Microscope photograph (4× objective) of a membrane that a urine sample was filtered through.
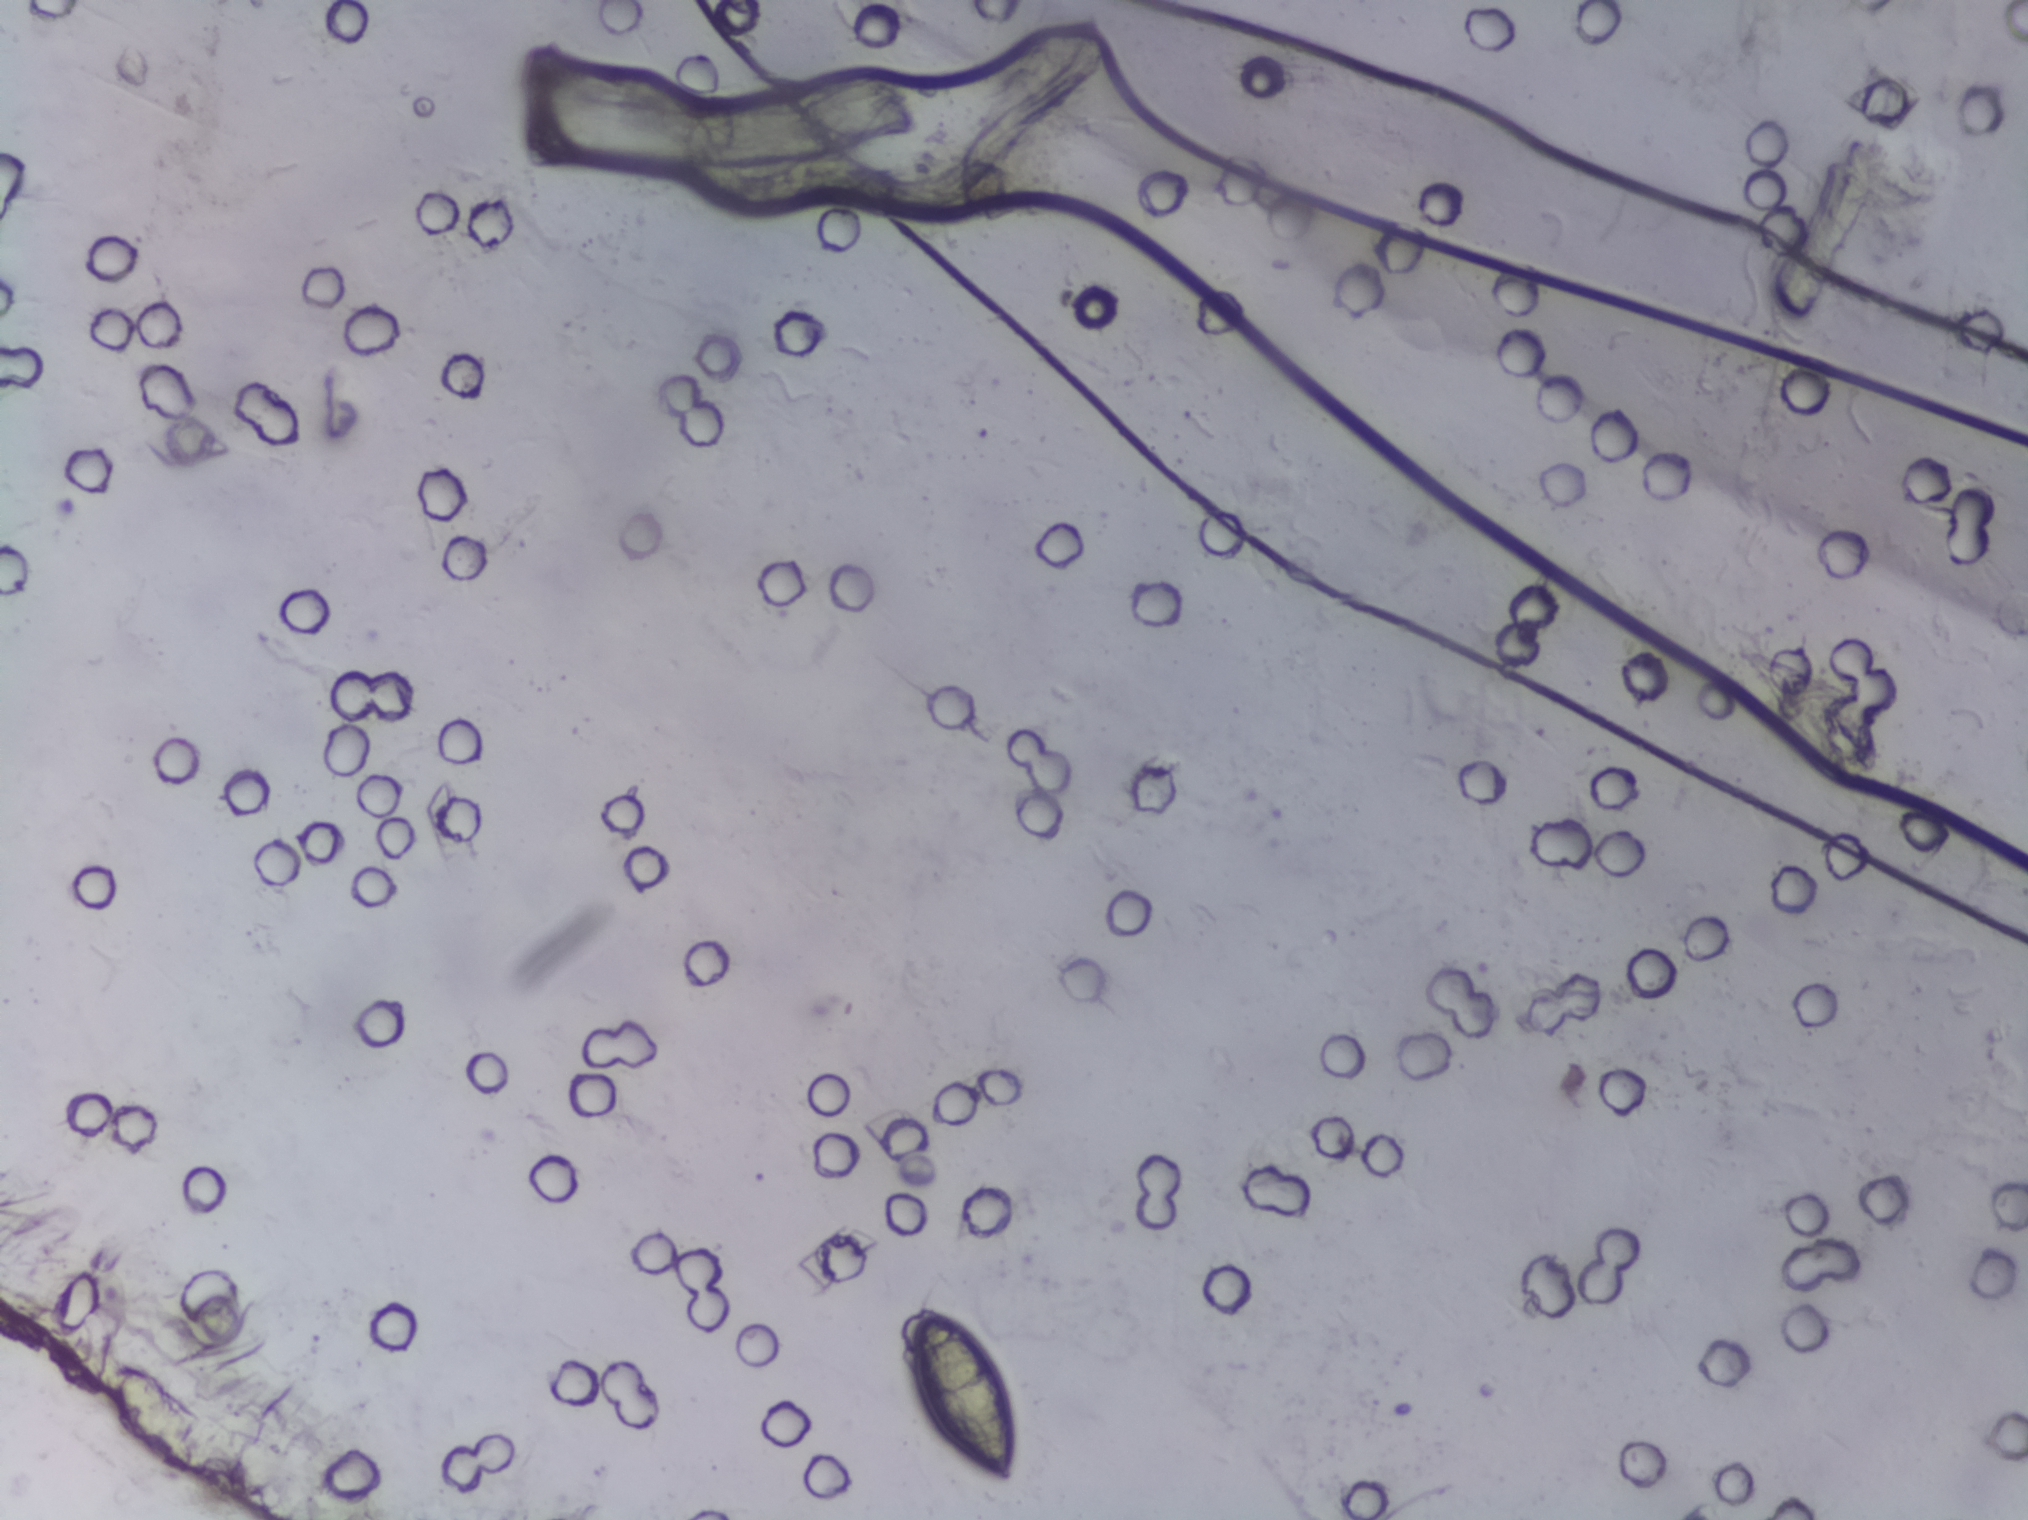
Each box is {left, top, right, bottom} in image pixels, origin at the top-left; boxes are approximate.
Areas outlined as Schistosoma eggs: {902, 1302, 1020, 1490}. An outlined area can hold more than one egg.